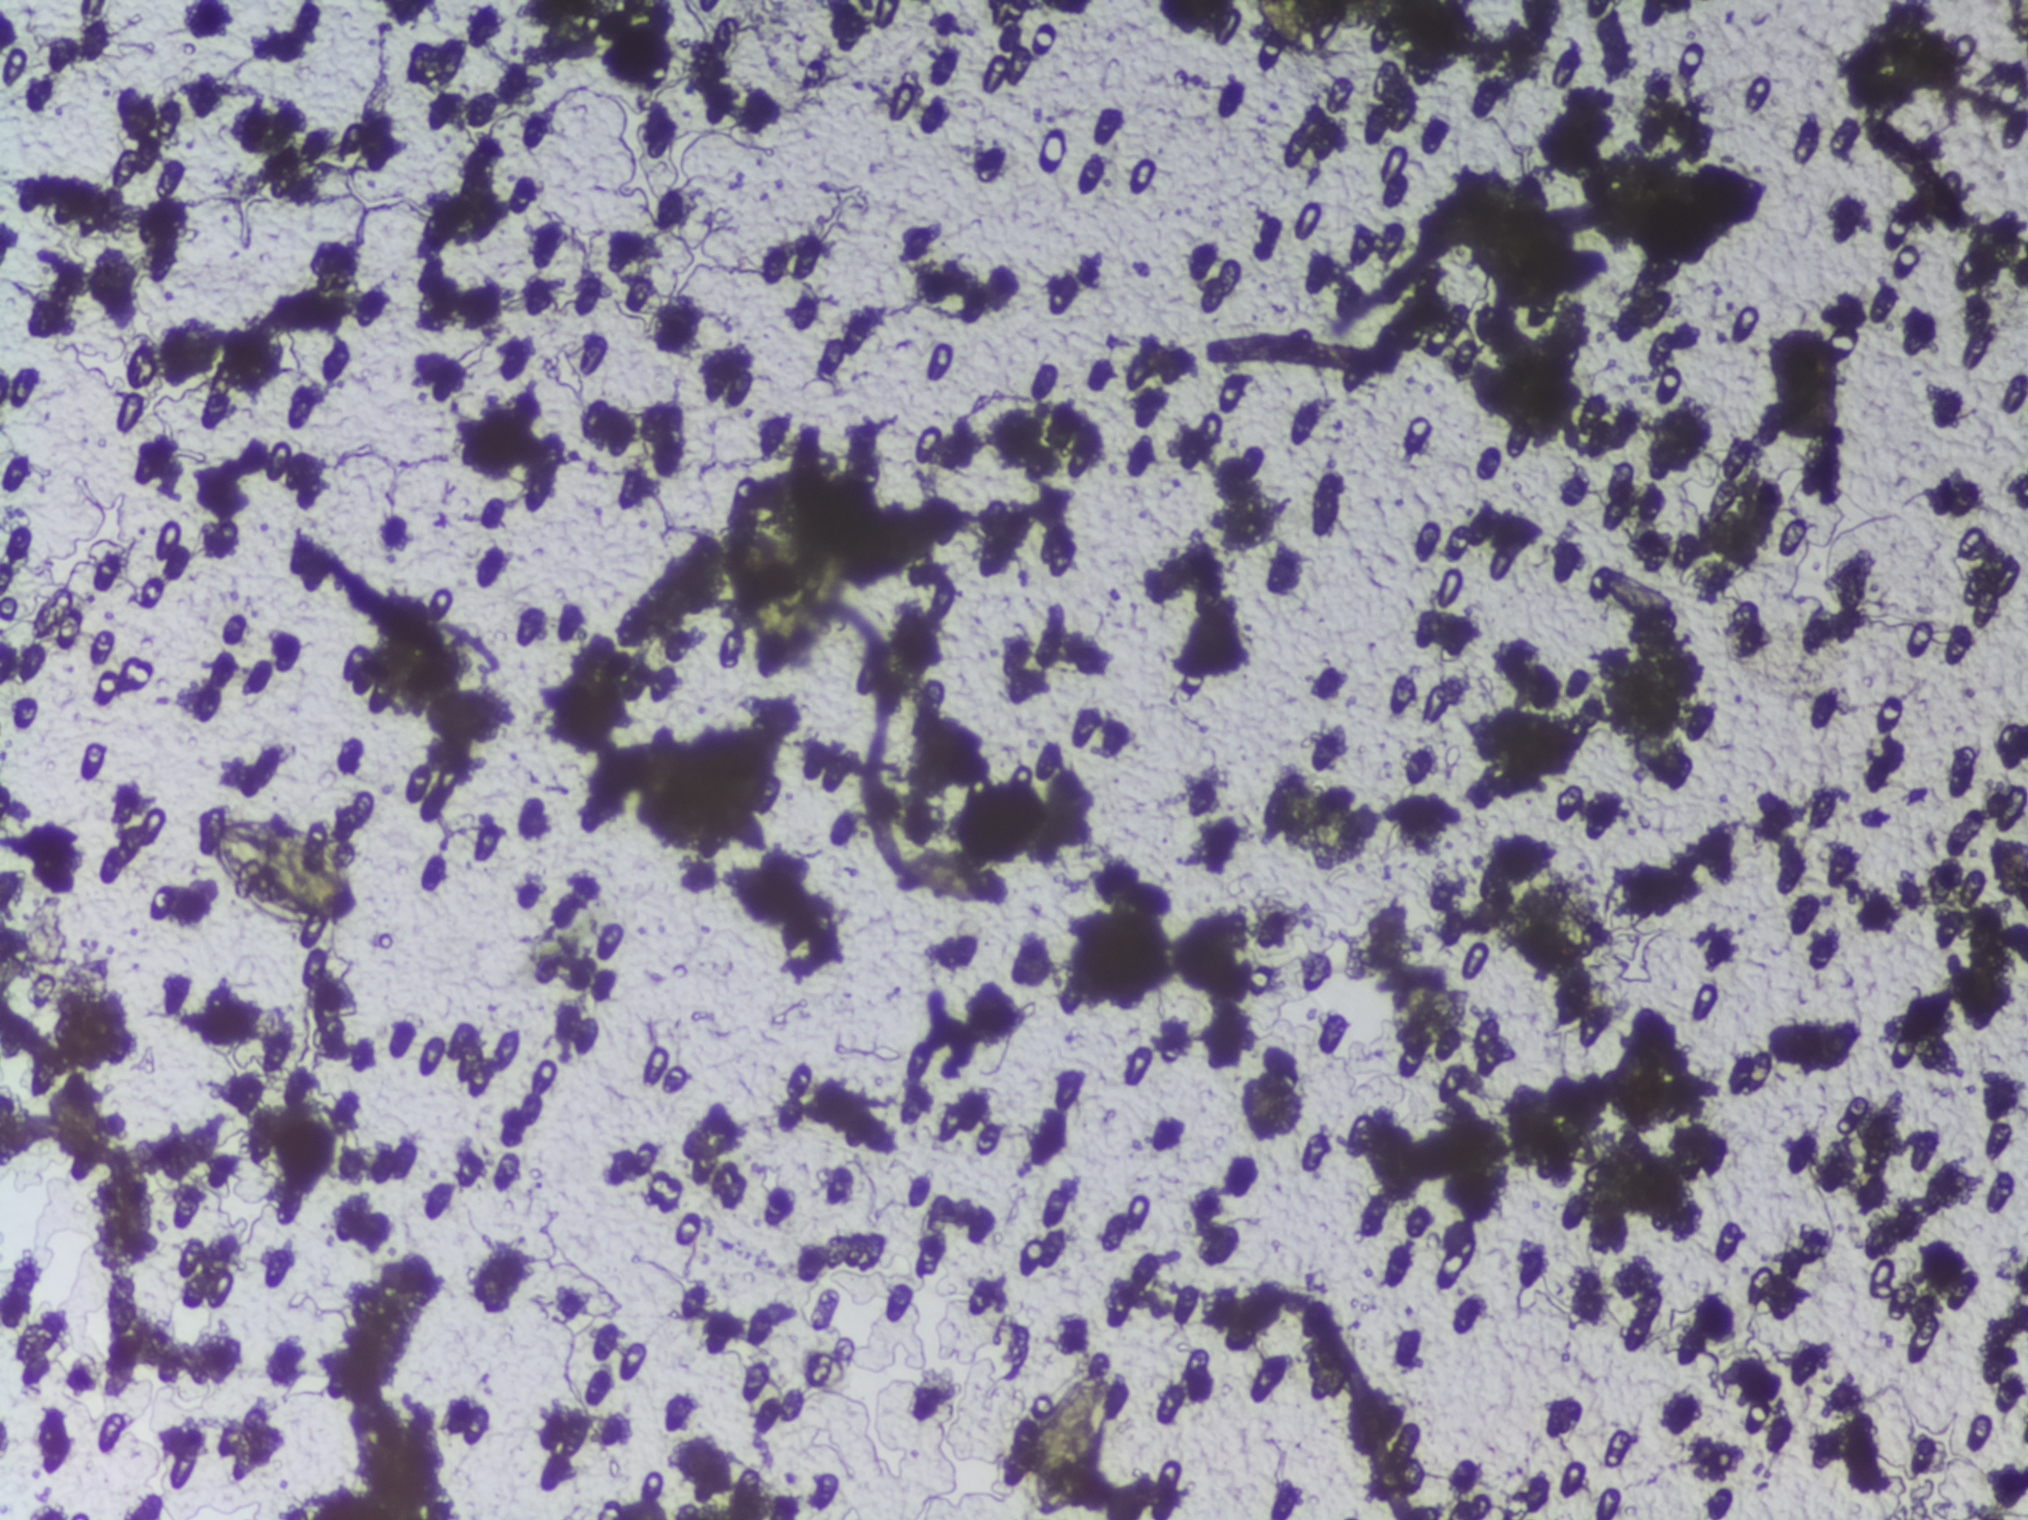
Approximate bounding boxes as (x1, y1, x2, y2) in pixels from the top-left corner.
Two areas of this image are outlined as Schistosoma eggs, from left to right: (201, 815, 365, 935) and (1019, 1360, 1117, 1518). About 0.9% of the image's pixels are marked (the marked pixels themselves, not the boxes around them). A single outlined area may contain several eggs. A marked egg may occasionally be S. mansoni rather than S. haematobium.
Photomicrograph of a urine filtration membrane, 4× objective. The image covers about 1.5 × 1.1 mm of the membrane.